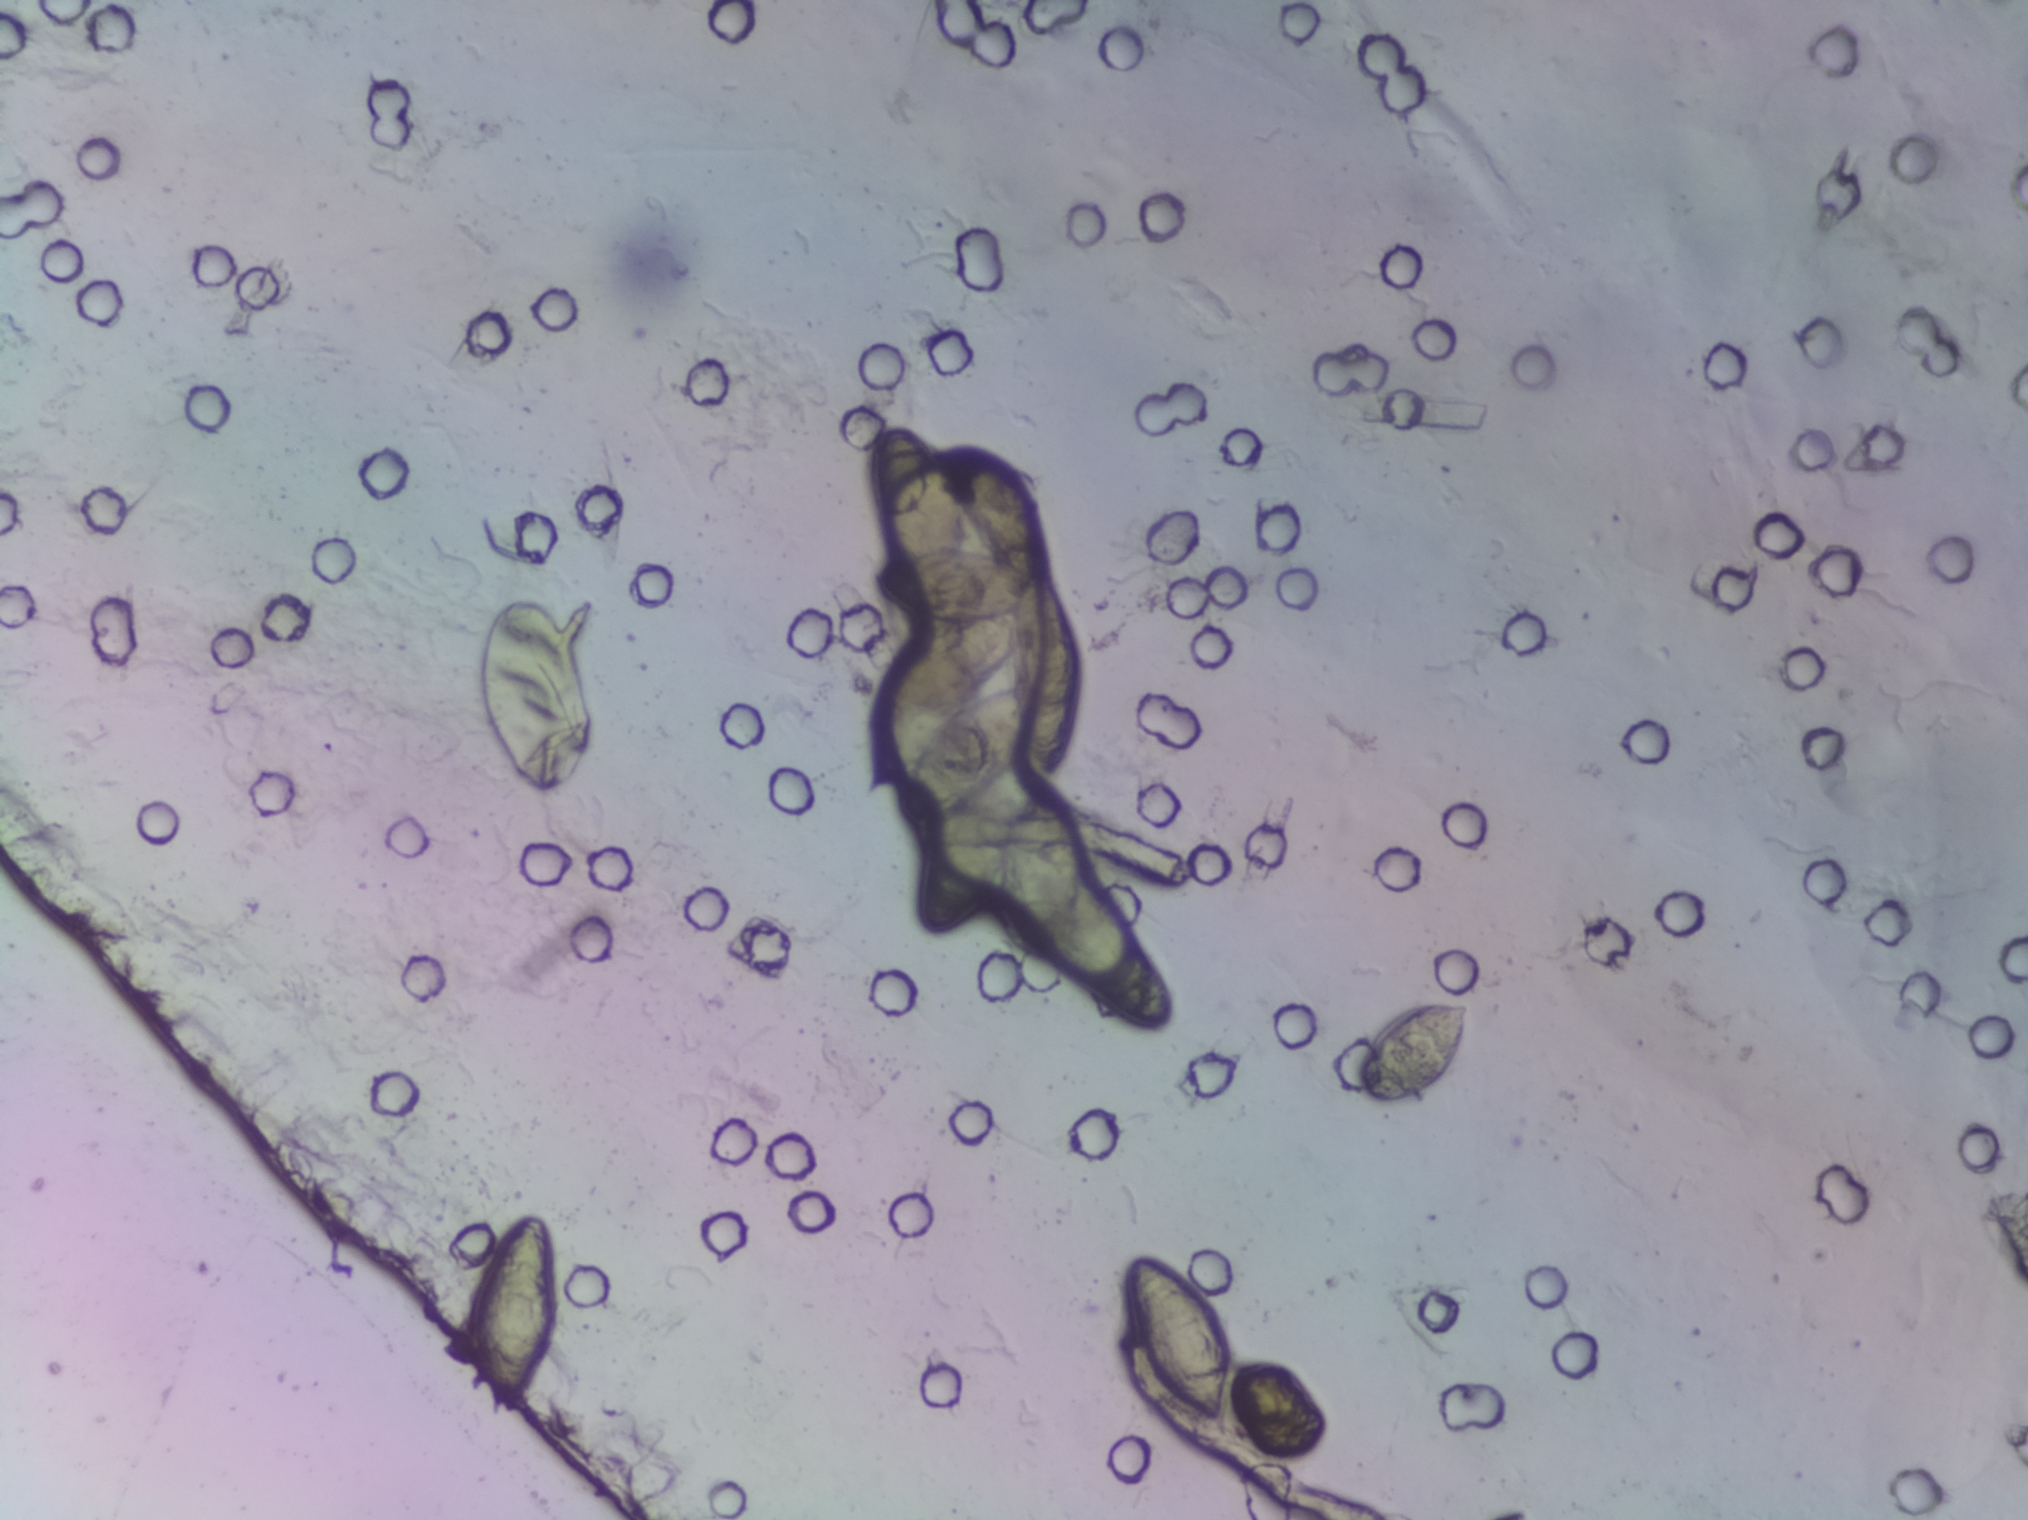
Microscope photograph (4× objective) of a membrane that a urine sample was filtered through.
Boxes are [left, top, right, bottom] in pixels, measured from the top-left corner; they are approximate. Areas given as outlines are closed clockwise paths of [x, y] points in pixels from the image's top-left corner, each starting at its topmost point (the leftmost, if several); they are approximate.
The expert annotation outlines Schistosoma eggs in five areas, left to right: box [459, 1205, 566, 1423]; box [469, 583, 598, 797]; outline [882, 424], [926, 424], [951, 463], [978, 434], [992, 434], [1017, 444], [1041, 473], [1048, 574], [1082, 634], [1083, 666], [1078, 716], [1060, 767], [1052, 780], [1037, 782], [1067, 813], [1082, 871], [1110, 894], [1168, 981], [1171, 1008], [1161, 1021], [1137, 1022], [1093, 1001], [1062, 972], [1053, 950], [1040, 960], [1017, 957], [995, 924], [993, 886], [965, 922], [925, 927], [919, 908], [929, 828], [911, 825], [902, 814], [899, 777], [872, 794], [855, 787], [877, 690], [893, 661], [933, 622], [883, 599], [870, 584], [876, 570], [896, 556], [878, 532], [869, 490], [871, 435] (a cluster of eggs); box [1112, 1253, 1239, 1430]; box [1353, 996, 1480, 1107]. The marked pixels themselves, not the boxes and the outline around them, cover about 5.2% of the image. An outlined area can hold more than one egg.